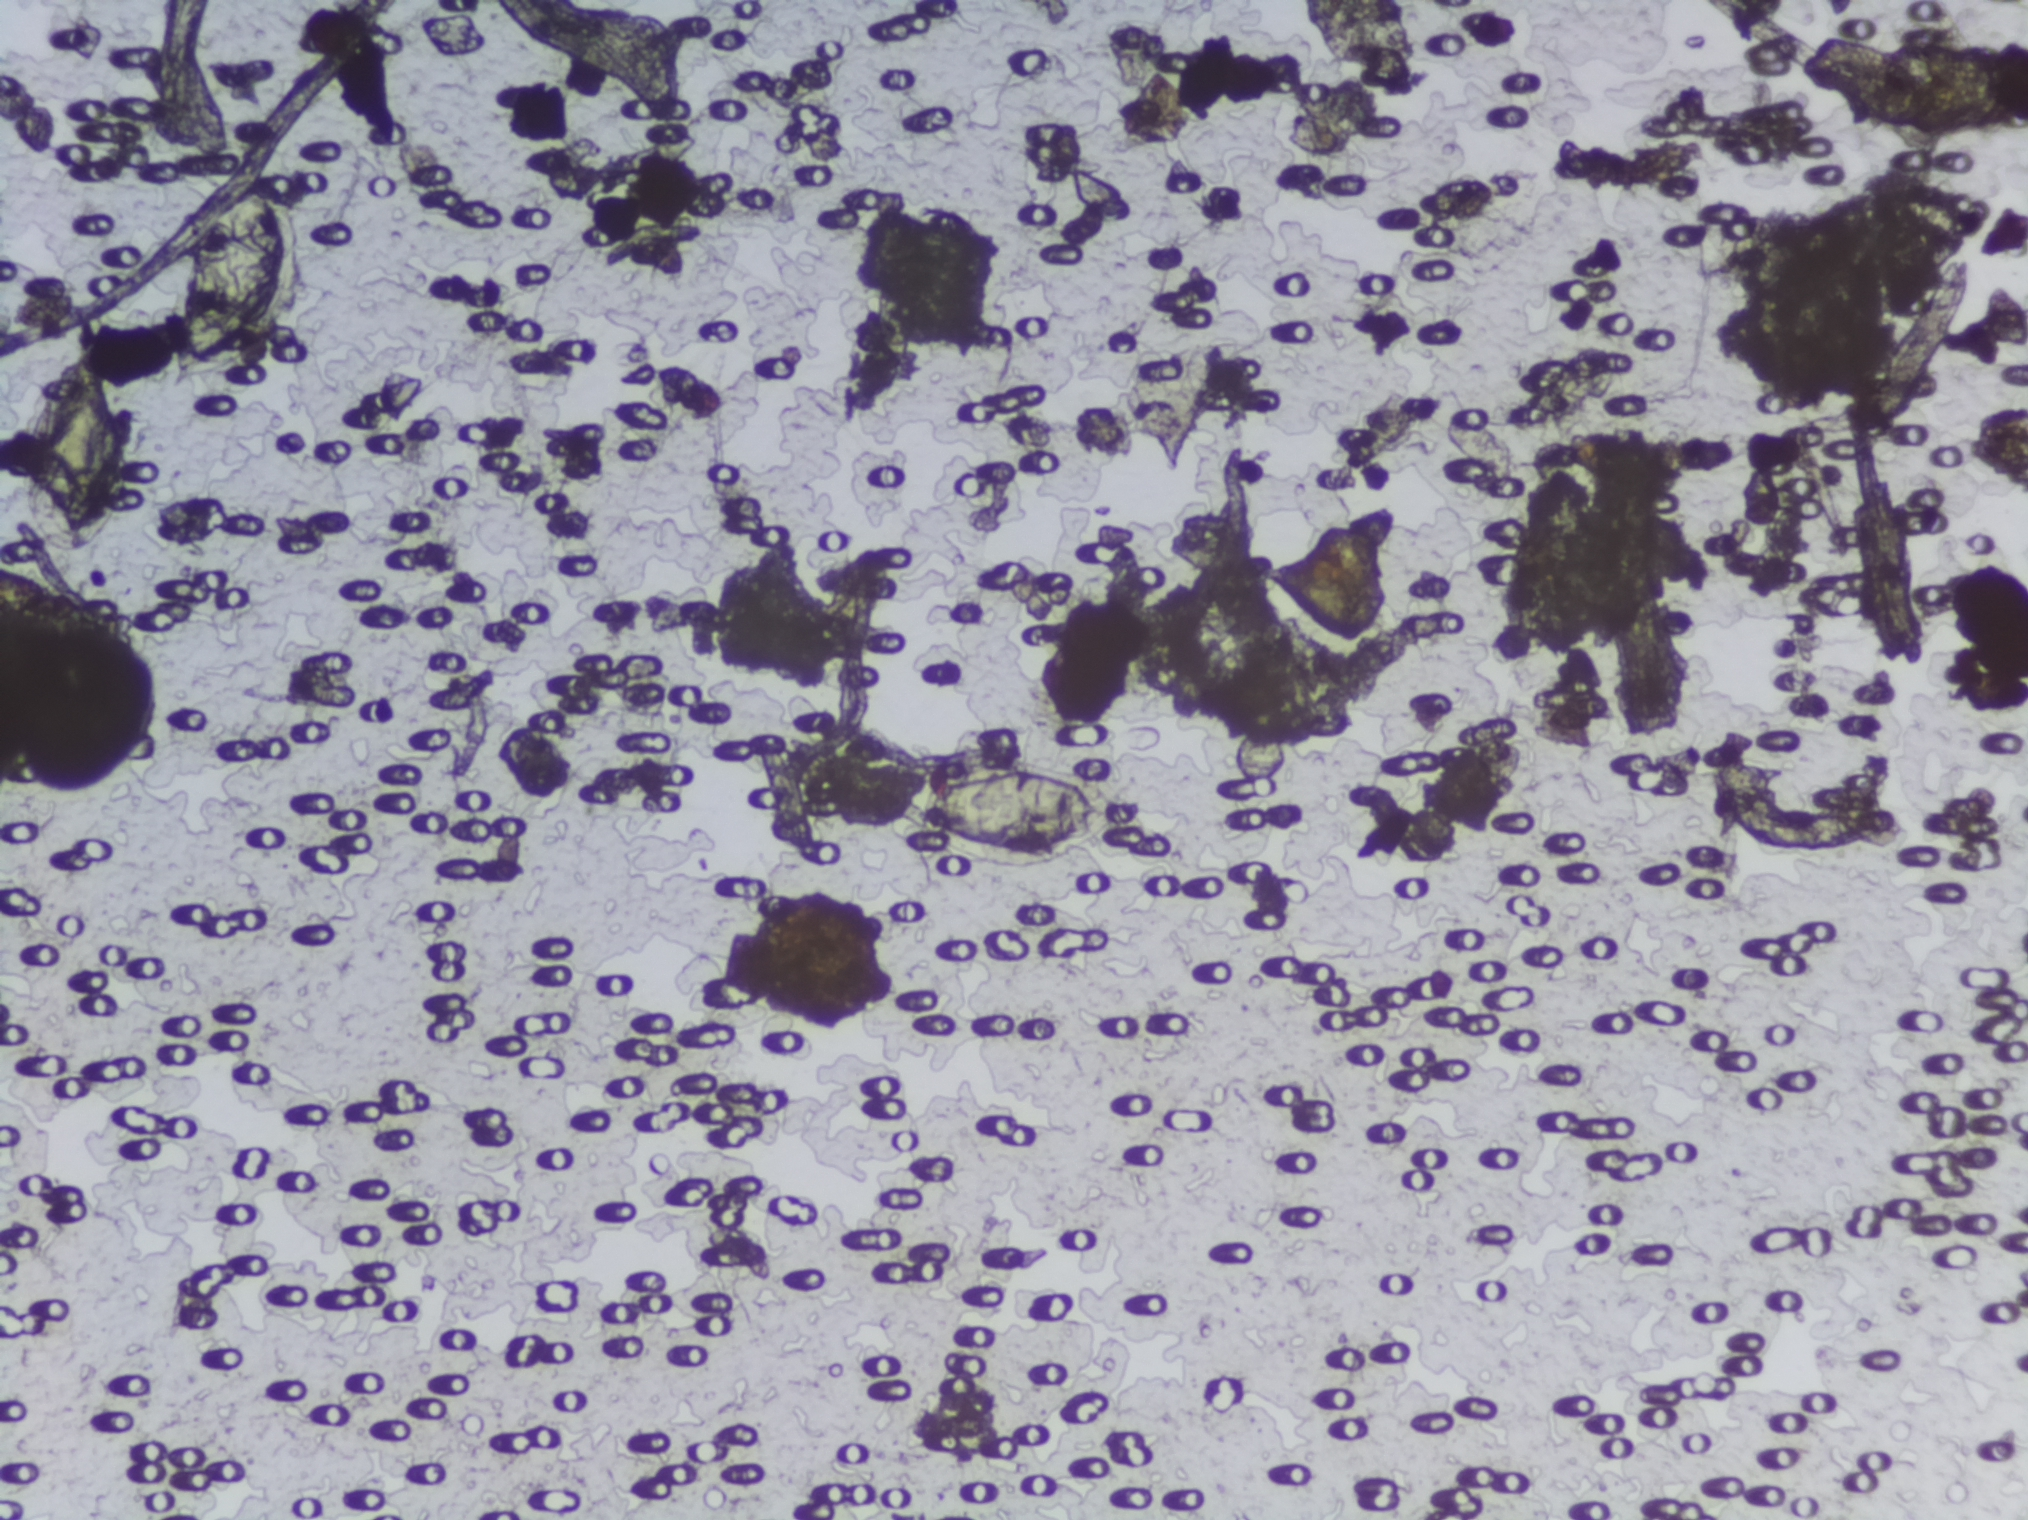
Urine filtration membrane under a 4× objective, photographed by an automated digital microscope.
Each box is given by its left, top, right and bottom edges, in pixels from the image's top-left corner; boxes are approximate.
Schistosoma egg areas, outlined: (left=10, top=353, right=137, bottom=556); (left=164, top=179, right=312, bottom=382); (left=893, top=755, right=1125, bottom=872). An outlined area can hold more than one egg.